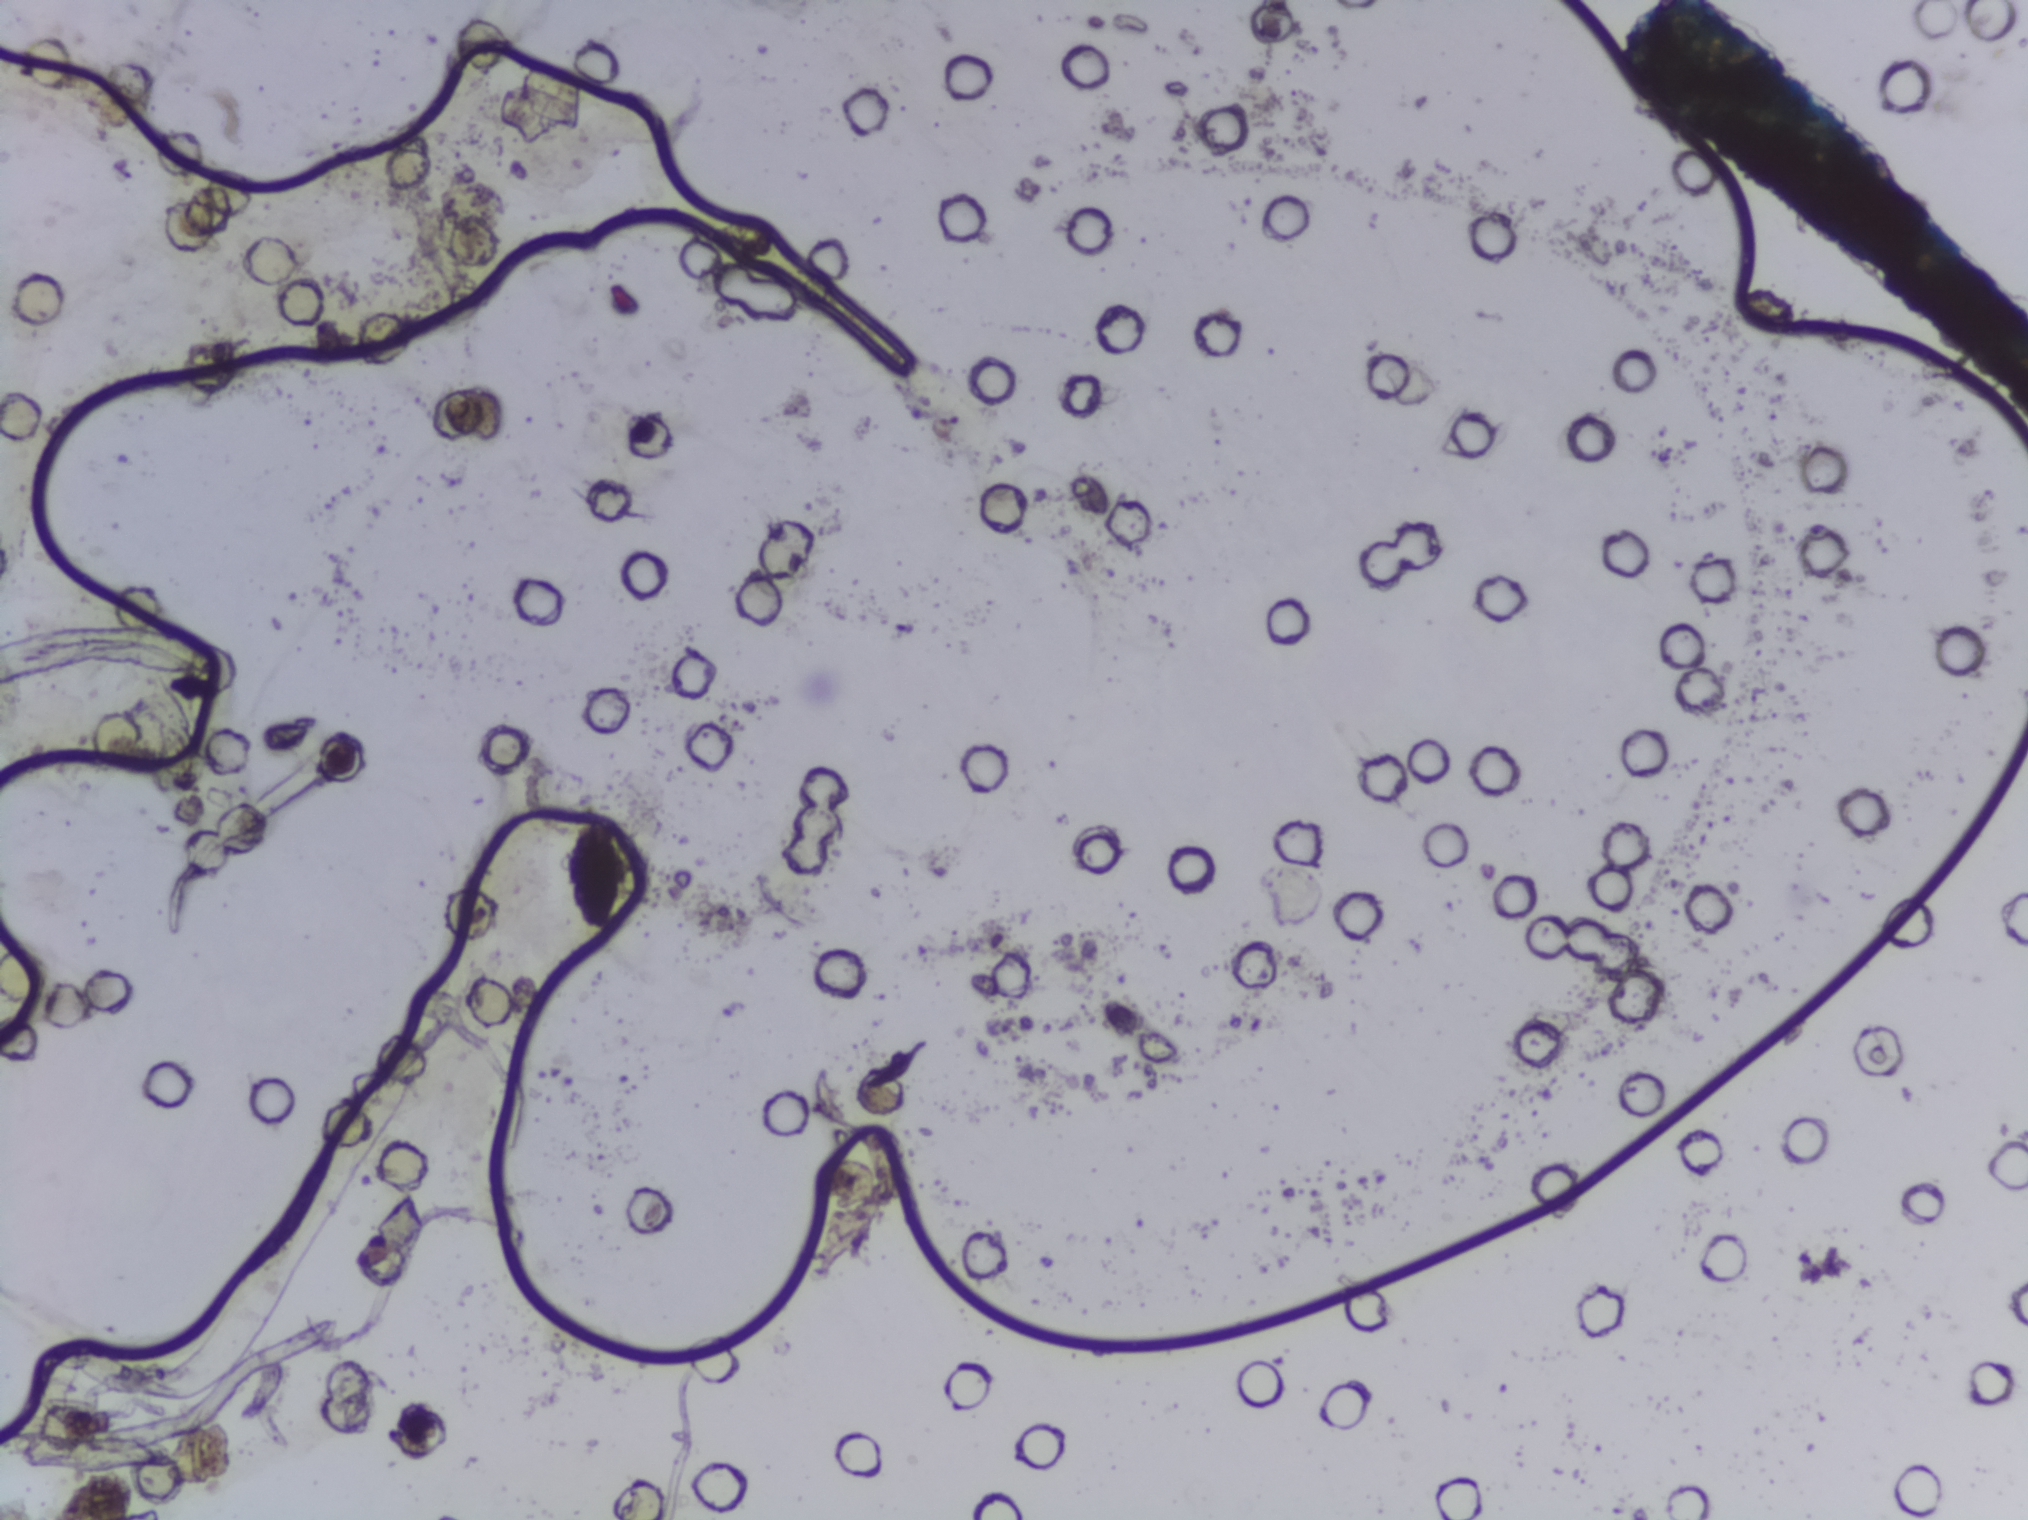
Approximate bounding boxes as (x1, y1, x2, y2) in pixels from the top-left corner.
The expert annotation outlines no Schistosoma egg in this image.
Photomicrograph of a urine filtration membrane, 4× objective. Field of view: about 1.5 mm wide and 1.1 mm high.